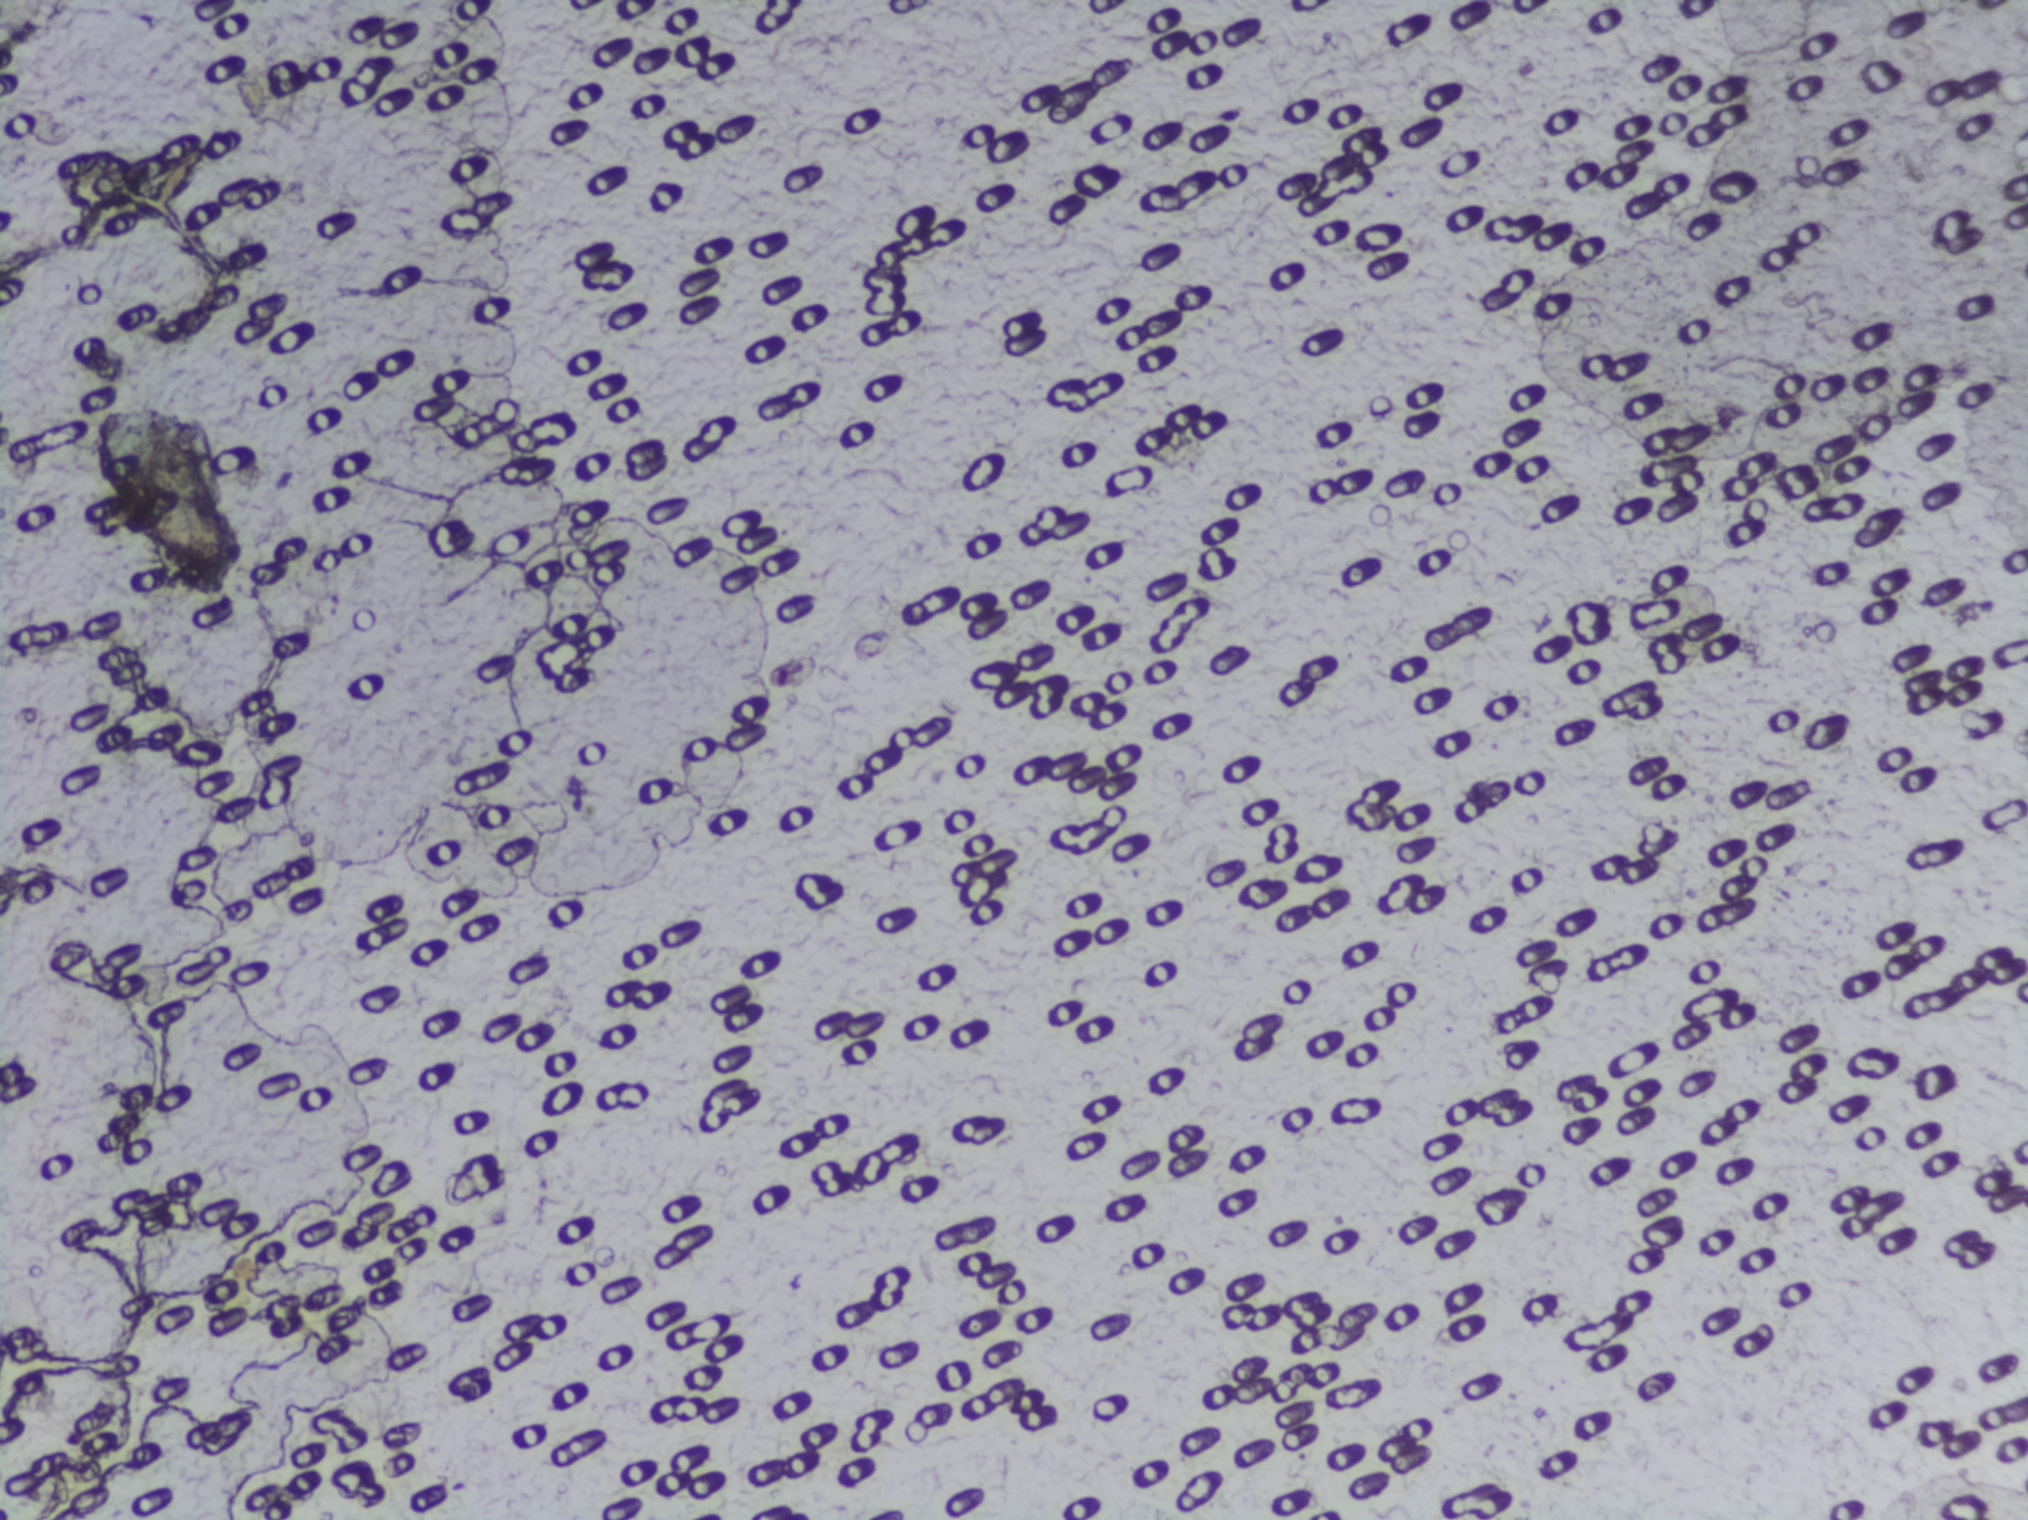
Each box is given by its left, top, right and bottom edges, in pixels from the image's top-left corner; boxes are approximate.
Schistosoma eggs, outlined areas: (left=86, top=390, right=253, bottom=592). Eggs that touch can end up inside the same outlined area.
One field of view of a urine filter membrane, 4× objective, 2028 × 1520 pixels.